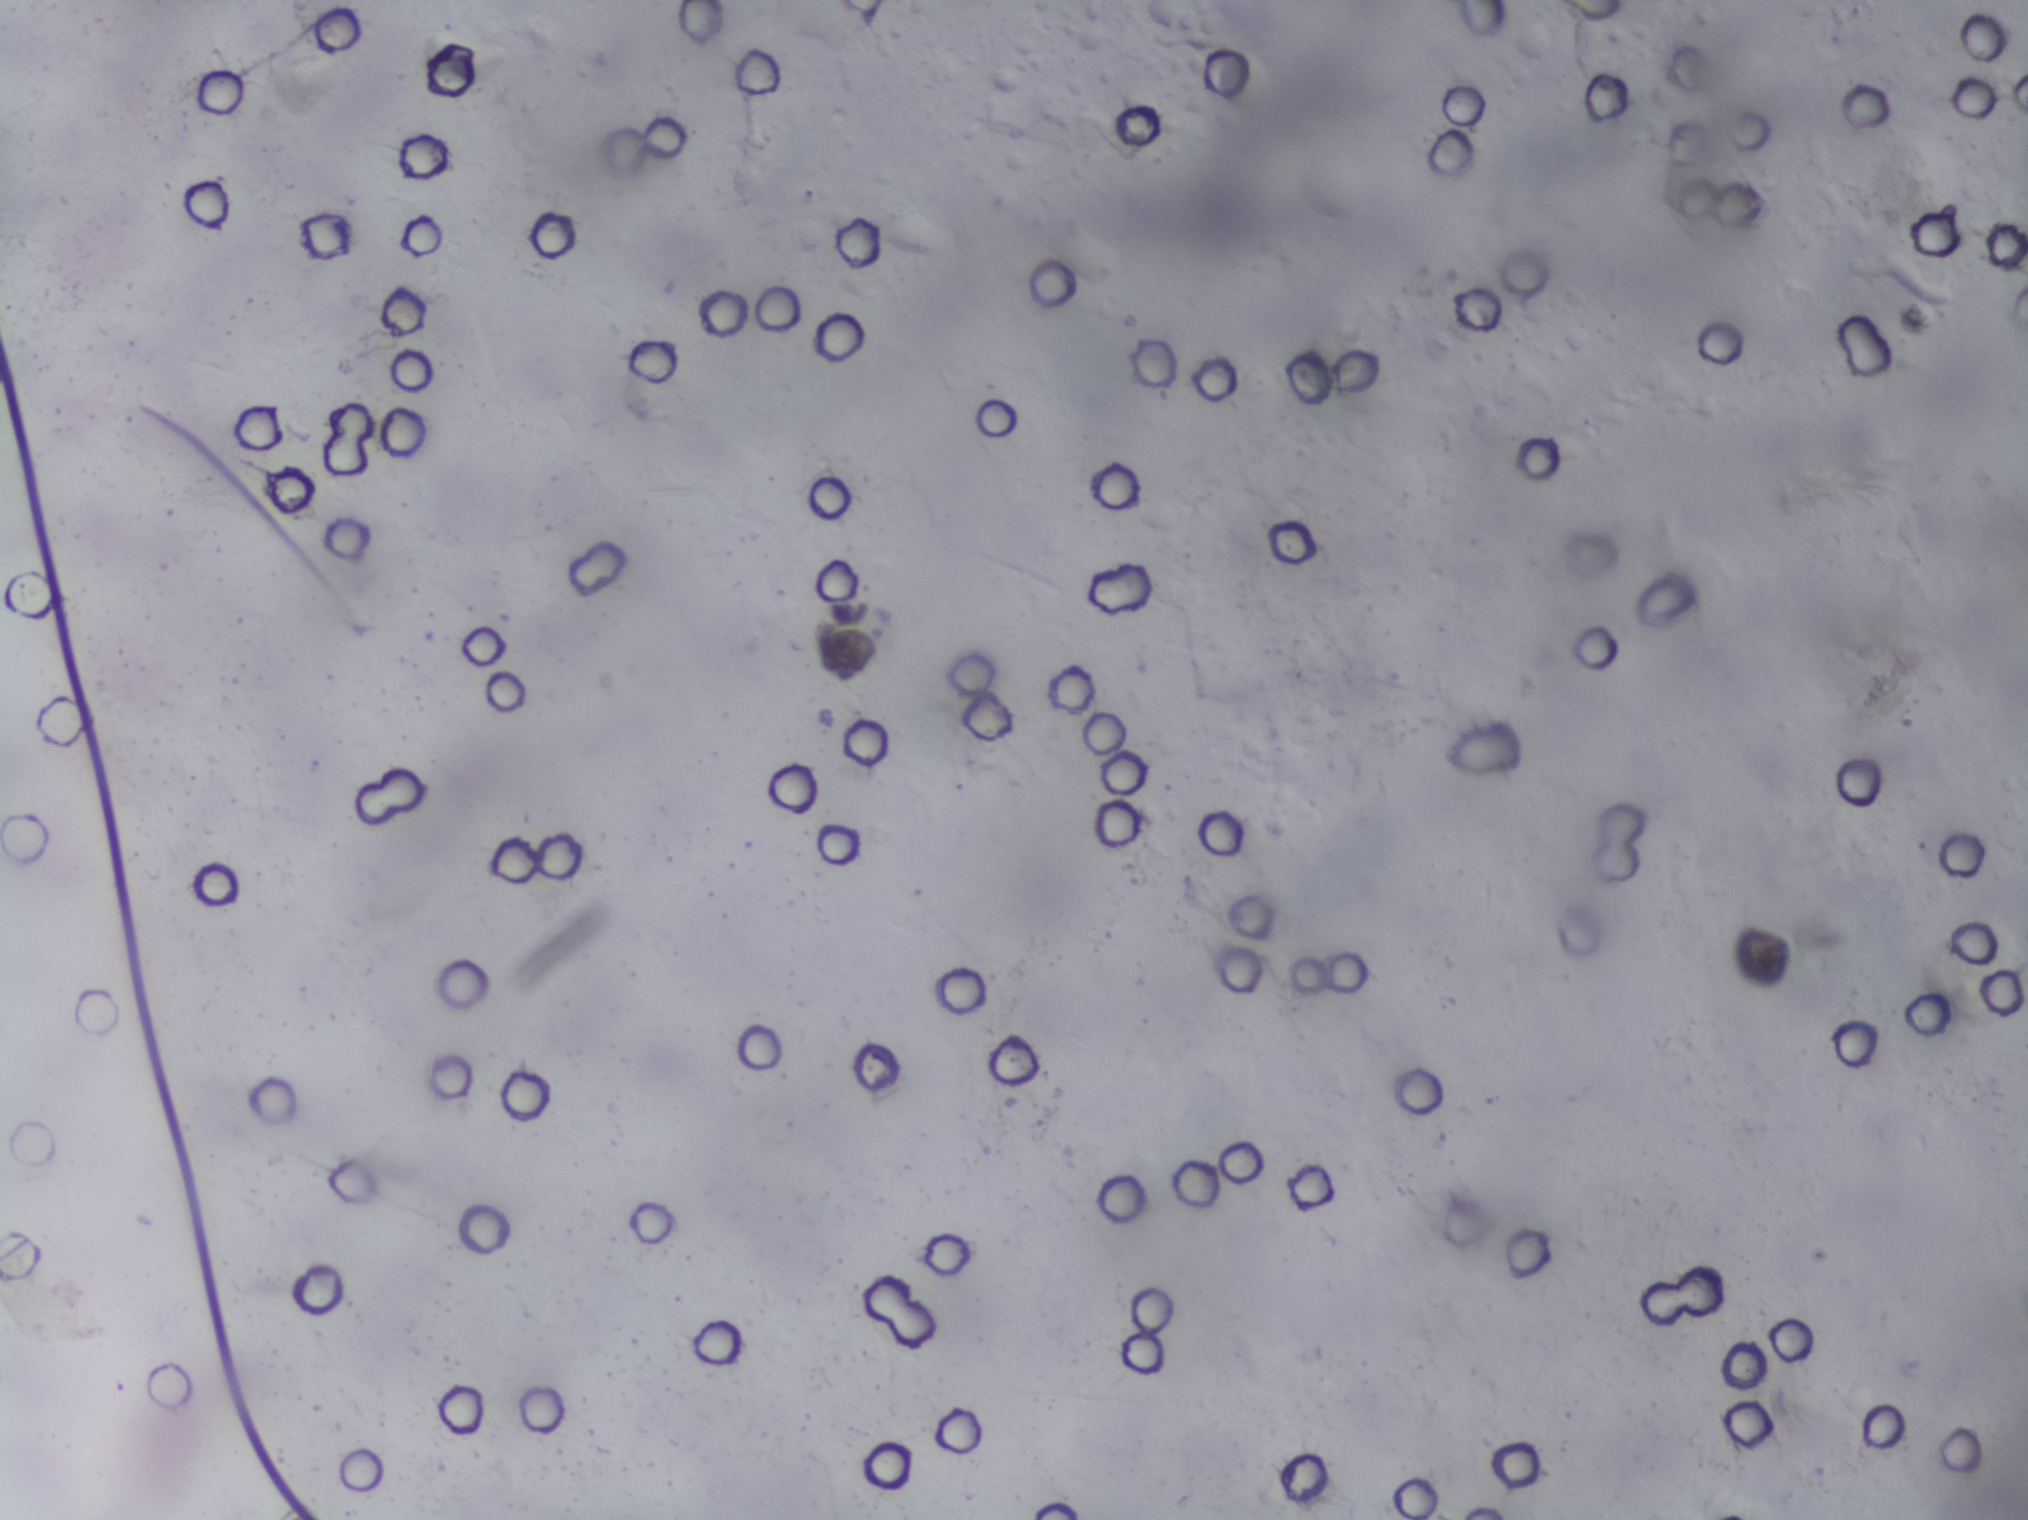
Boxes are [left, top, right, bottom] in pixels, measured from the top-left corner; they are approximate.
The expert annotation marks no Schistosoma egg in this field of view.
Urine filtration membrane under a 4× objective, photographed by an automated digital microscope. The image covers about 1.5 × 1.1 mm of the membrane.